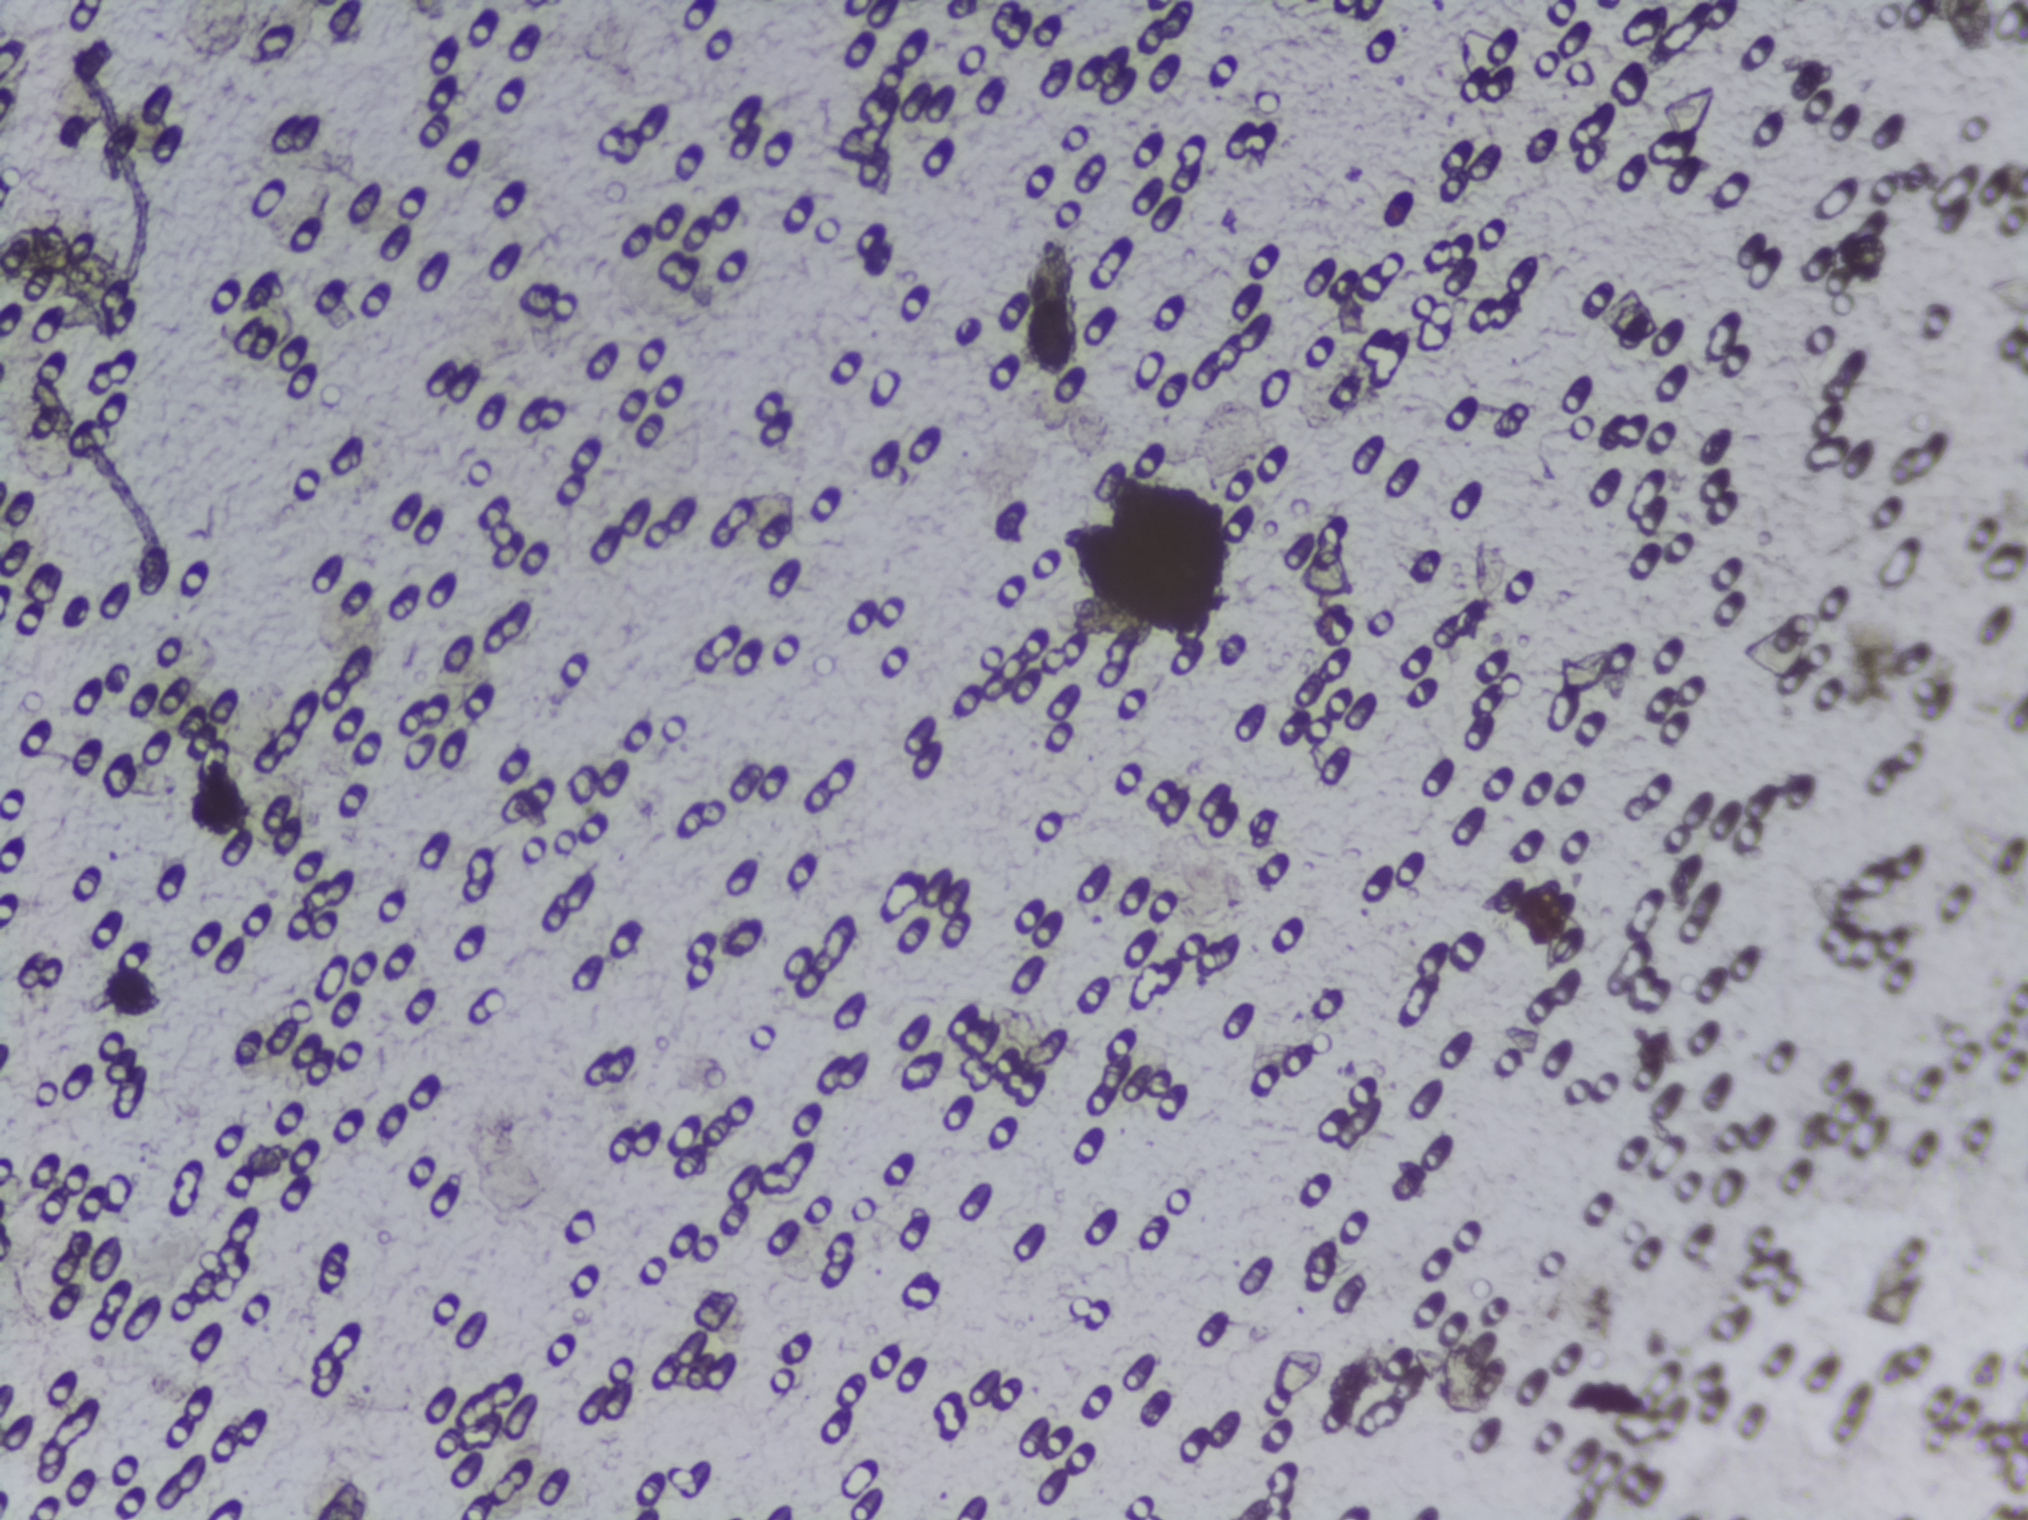
Photograph from an automated digital microscope: urine filter membrane, 4× objective.
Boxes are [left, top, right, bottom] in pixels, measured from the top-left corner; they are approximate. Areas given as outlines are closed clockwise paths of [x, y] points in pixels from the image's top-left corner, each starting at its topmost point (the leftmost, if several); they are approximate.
The expert annotation outlines no Schistosoma egg in this image.